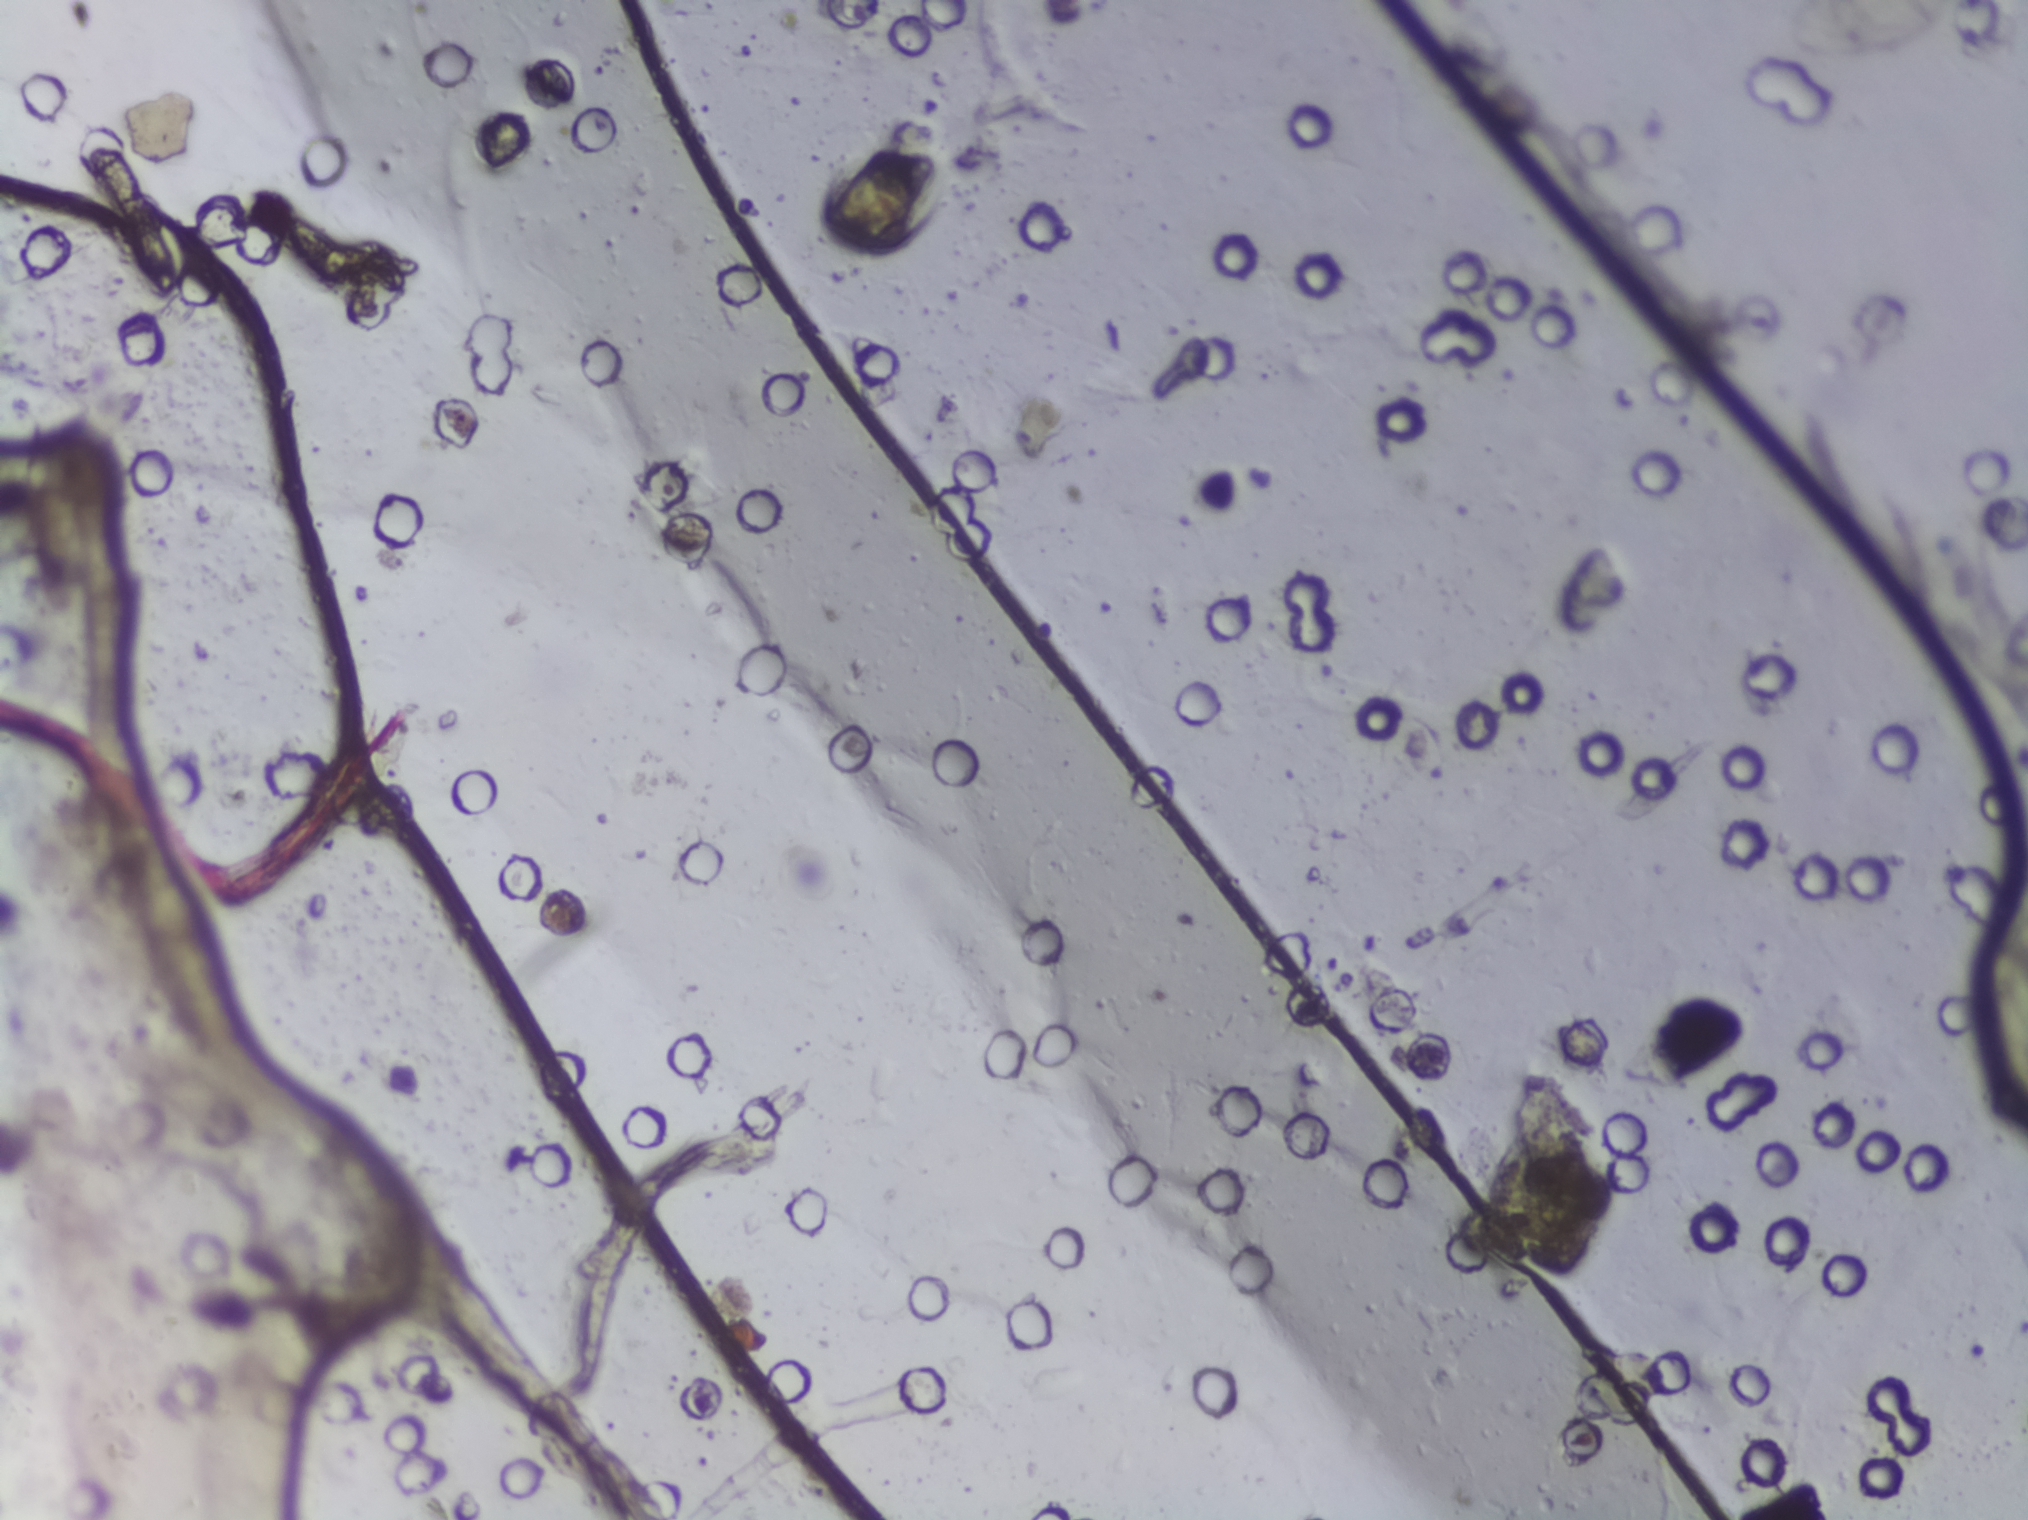
Microscope photograph (4× objective) of a membrane that a urine sample was filtered through.
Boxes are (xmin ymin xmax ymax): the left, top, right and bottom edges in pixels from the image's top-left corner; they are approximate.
The expert annotation outlines Schistosoma eggs at (xmin=1775 ymin=0 xmax=1961 ymax=62) (reaching the top edge of the frame). The marked pixels themselves, not the box around them, cover about 0.3% of the image. Eggs that touch can end up inside the same outlined area.